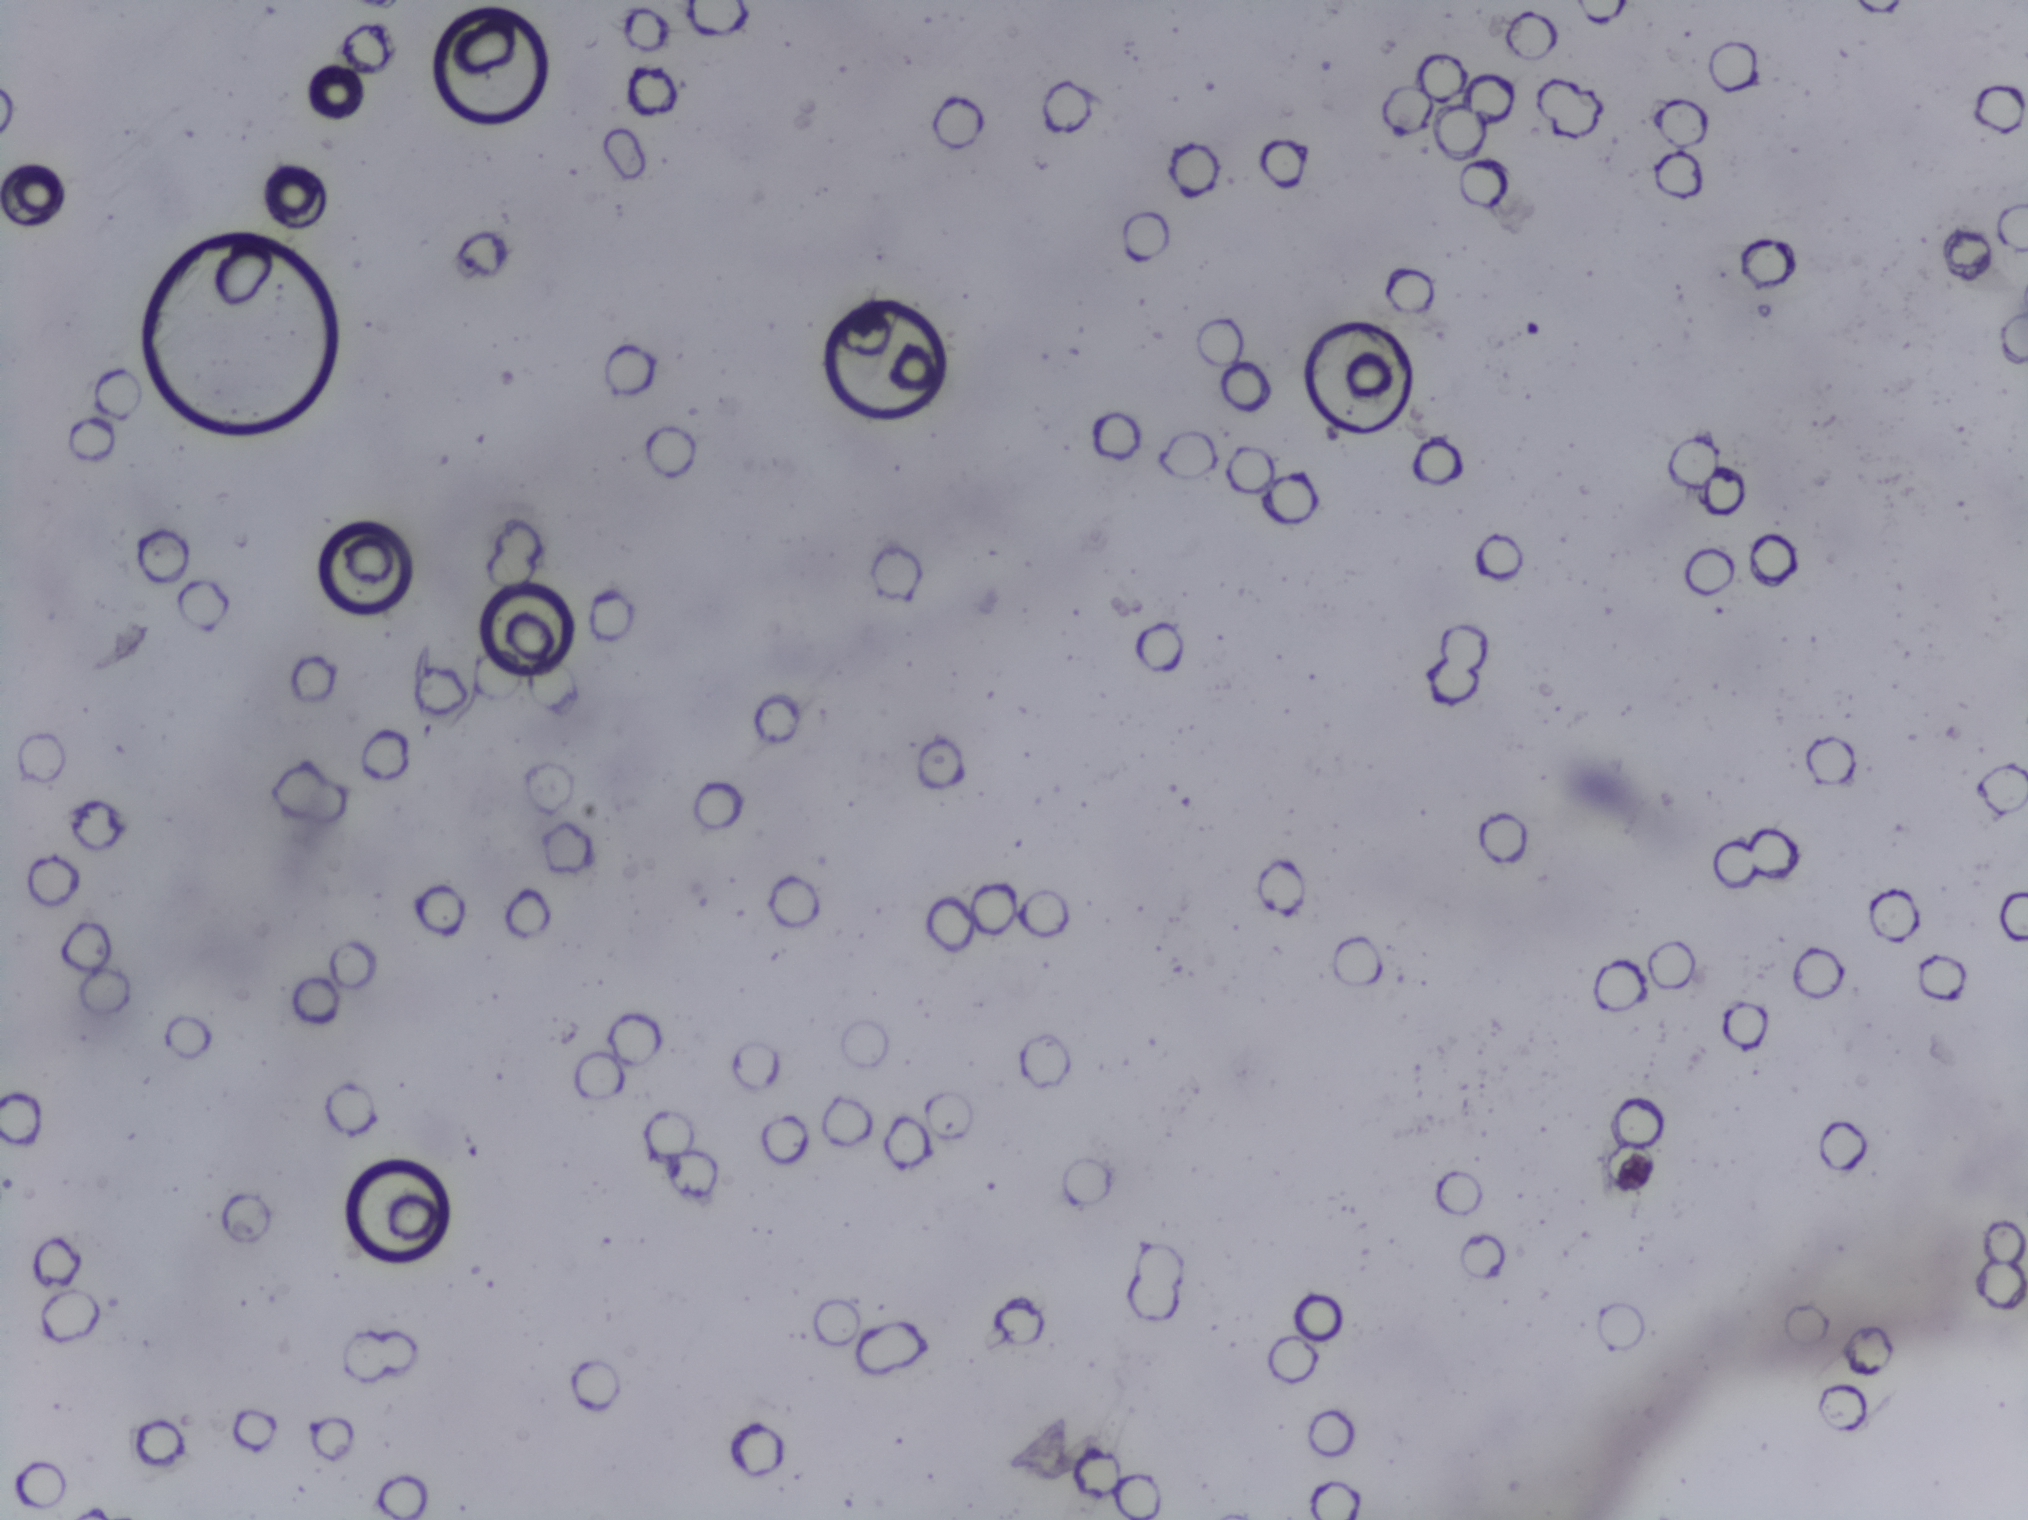
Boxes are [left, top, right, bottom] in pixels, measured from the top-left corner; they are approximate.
The expert annotation marks no Schistosoma egg in this field of view.
Photograph from an automated digital microscope: urine filter membrane, 4× objective.